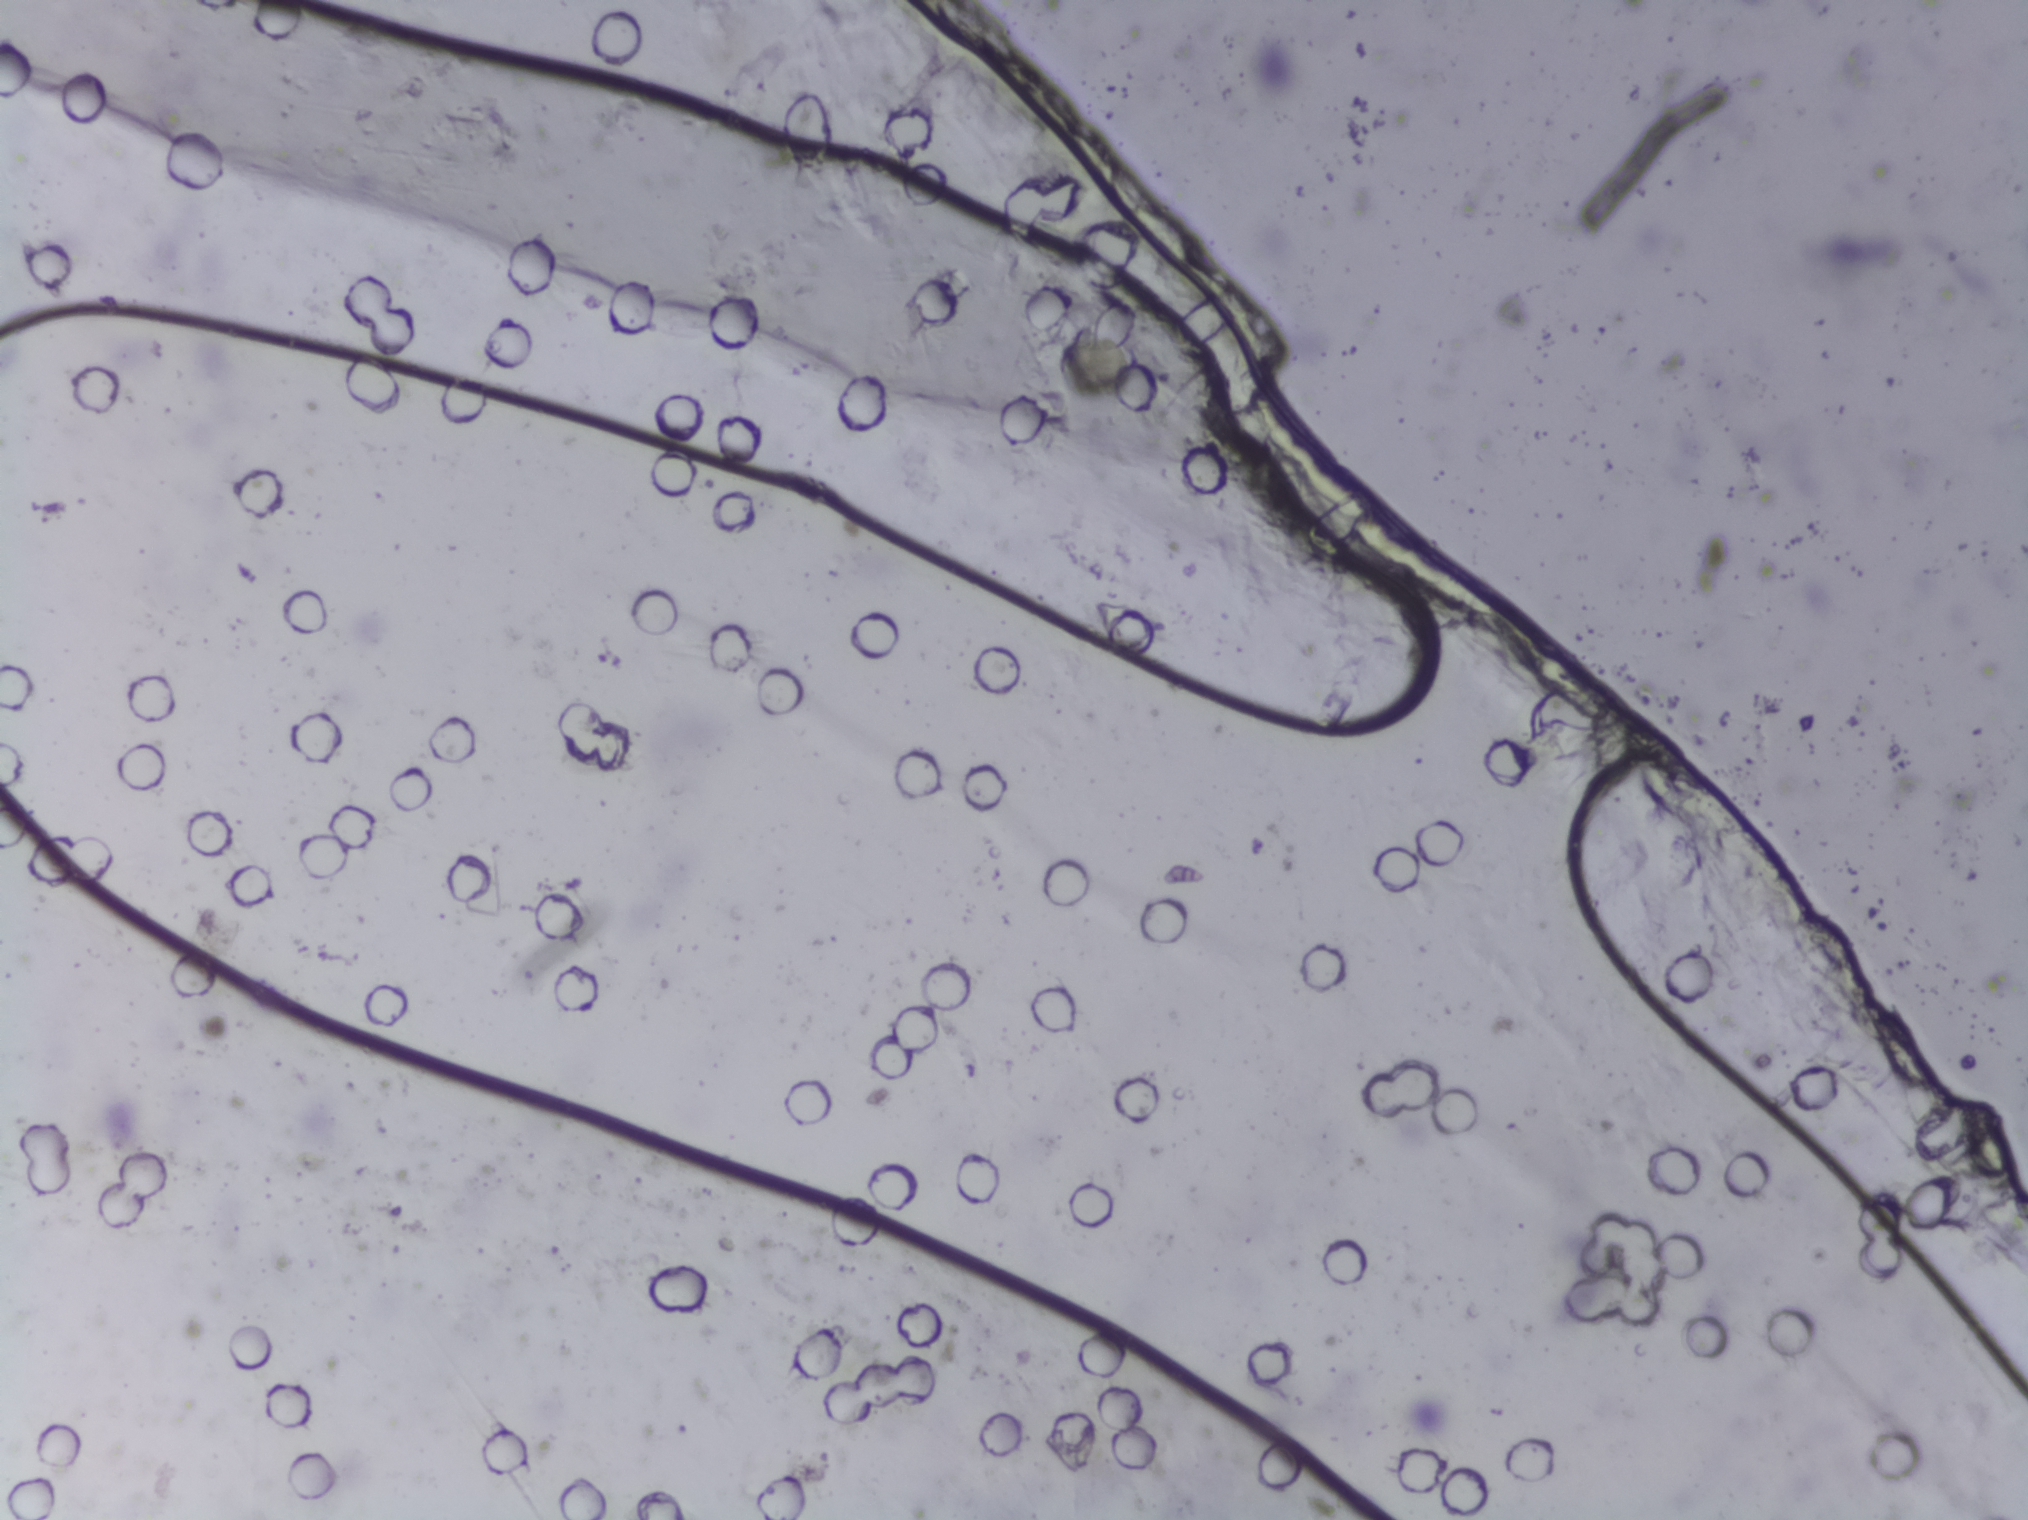
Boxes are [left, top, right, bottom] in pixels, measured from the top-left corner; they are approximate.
No Schistosoma egg is outlined in this image's expert annotation.
Photograph from an automated digital microscope: urine filter membrane, 4× objective.